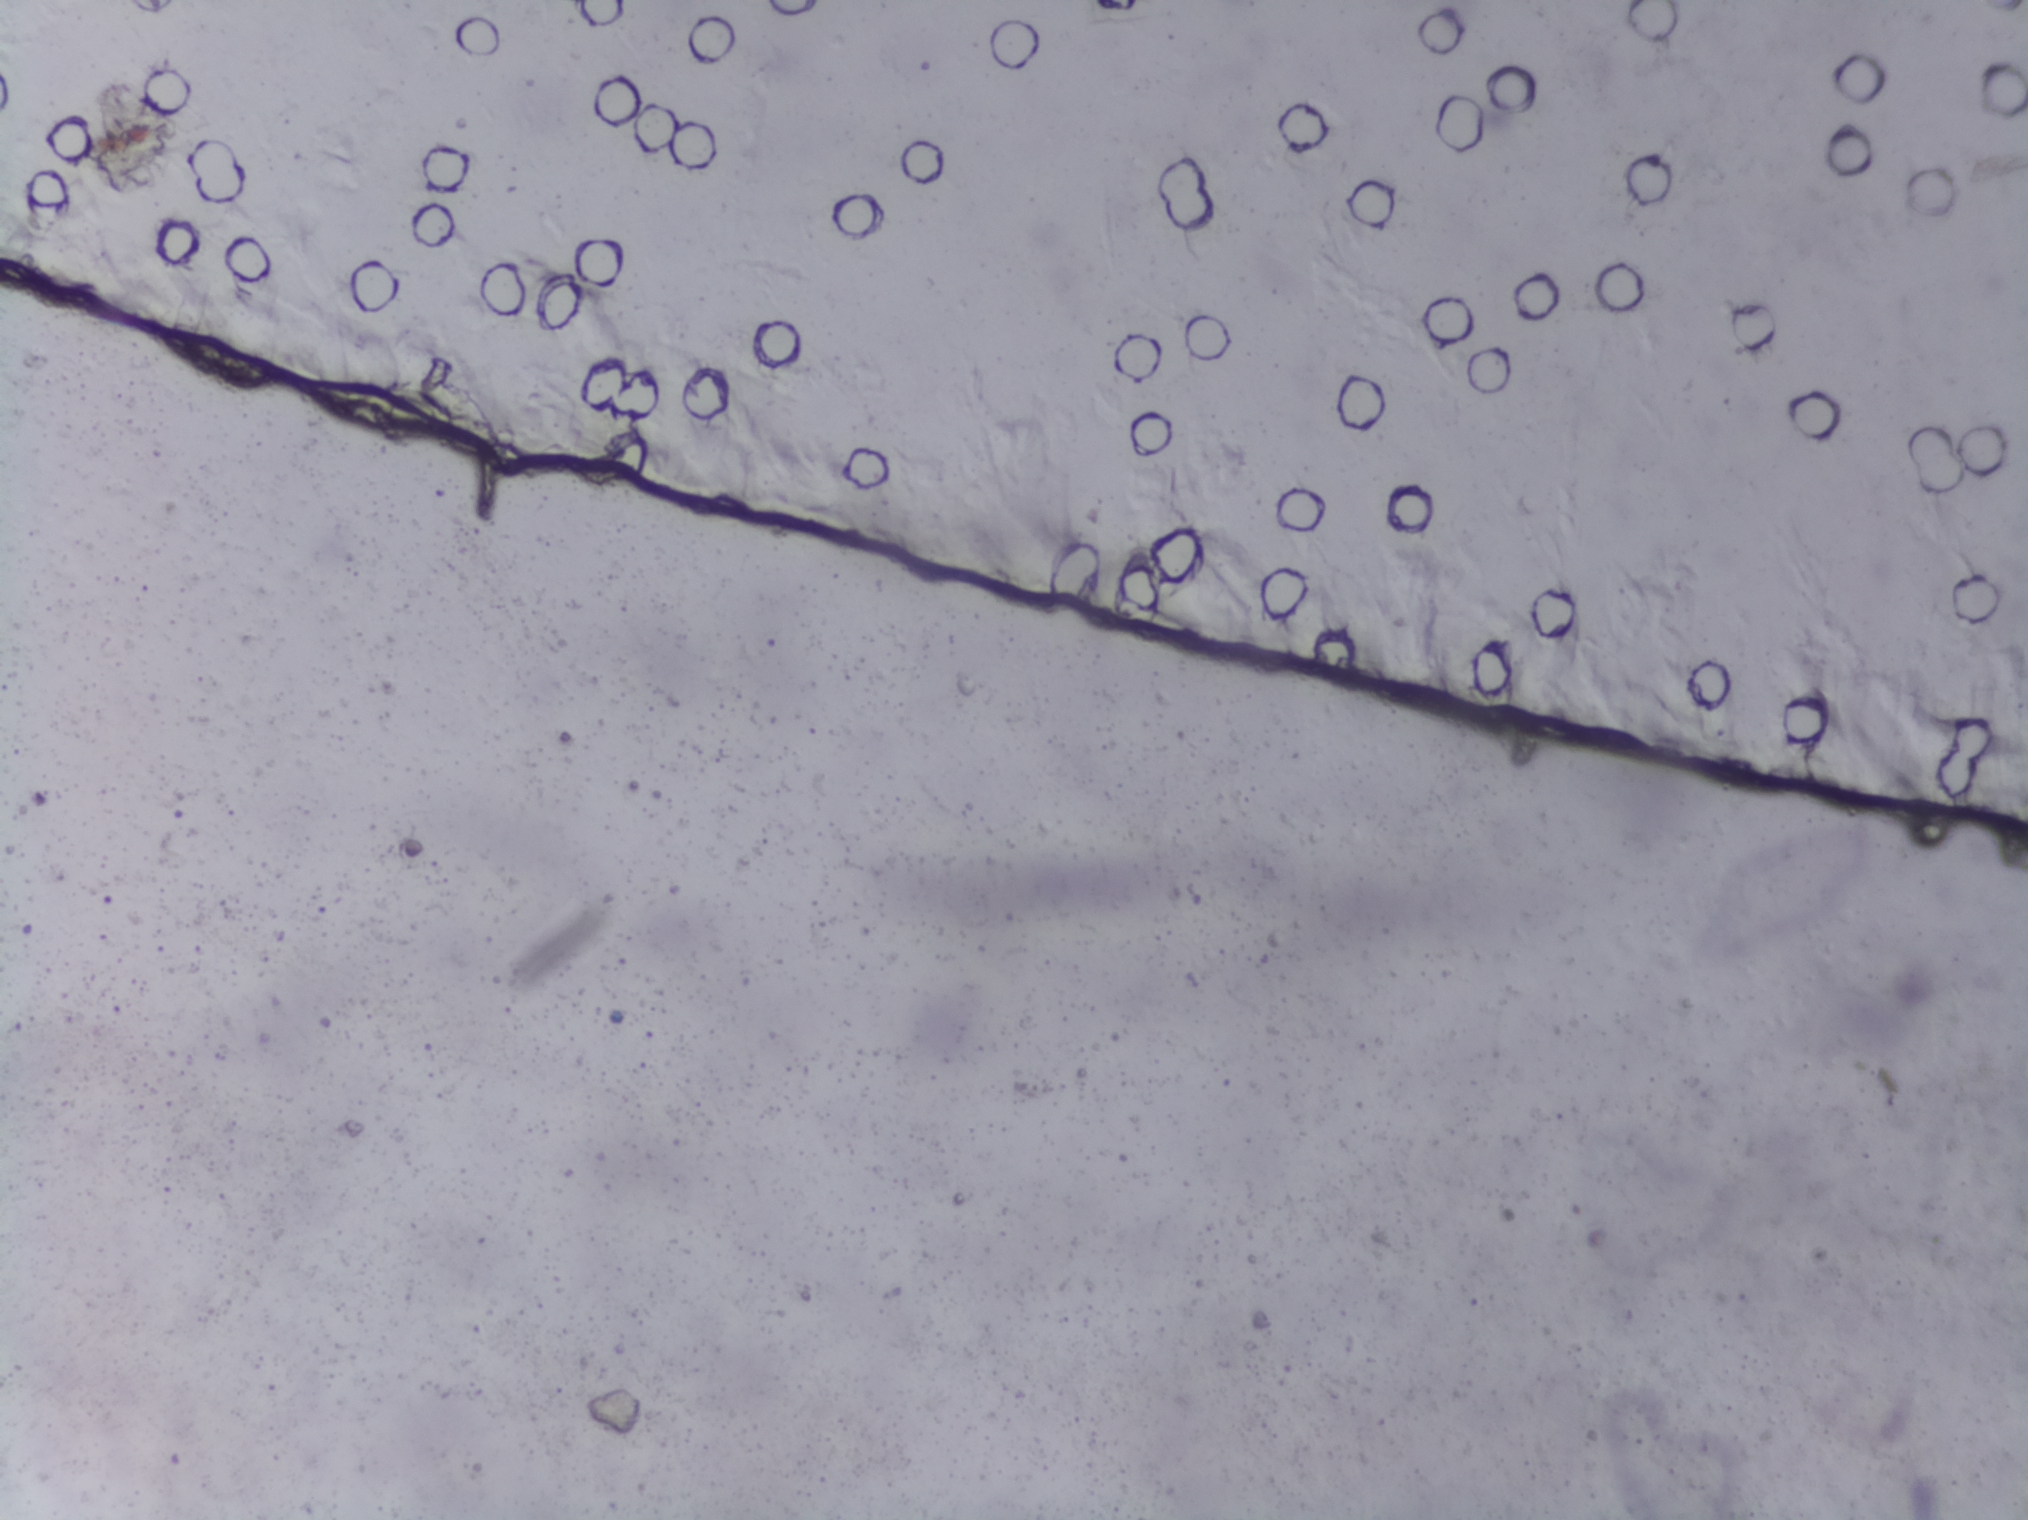
Photomicrograph of a urine filtration membrane, 4× objective.
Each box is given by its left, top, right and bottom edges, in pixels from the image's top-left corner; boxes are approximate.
The expert annotation marks no Schistosoma egg in this field of view.